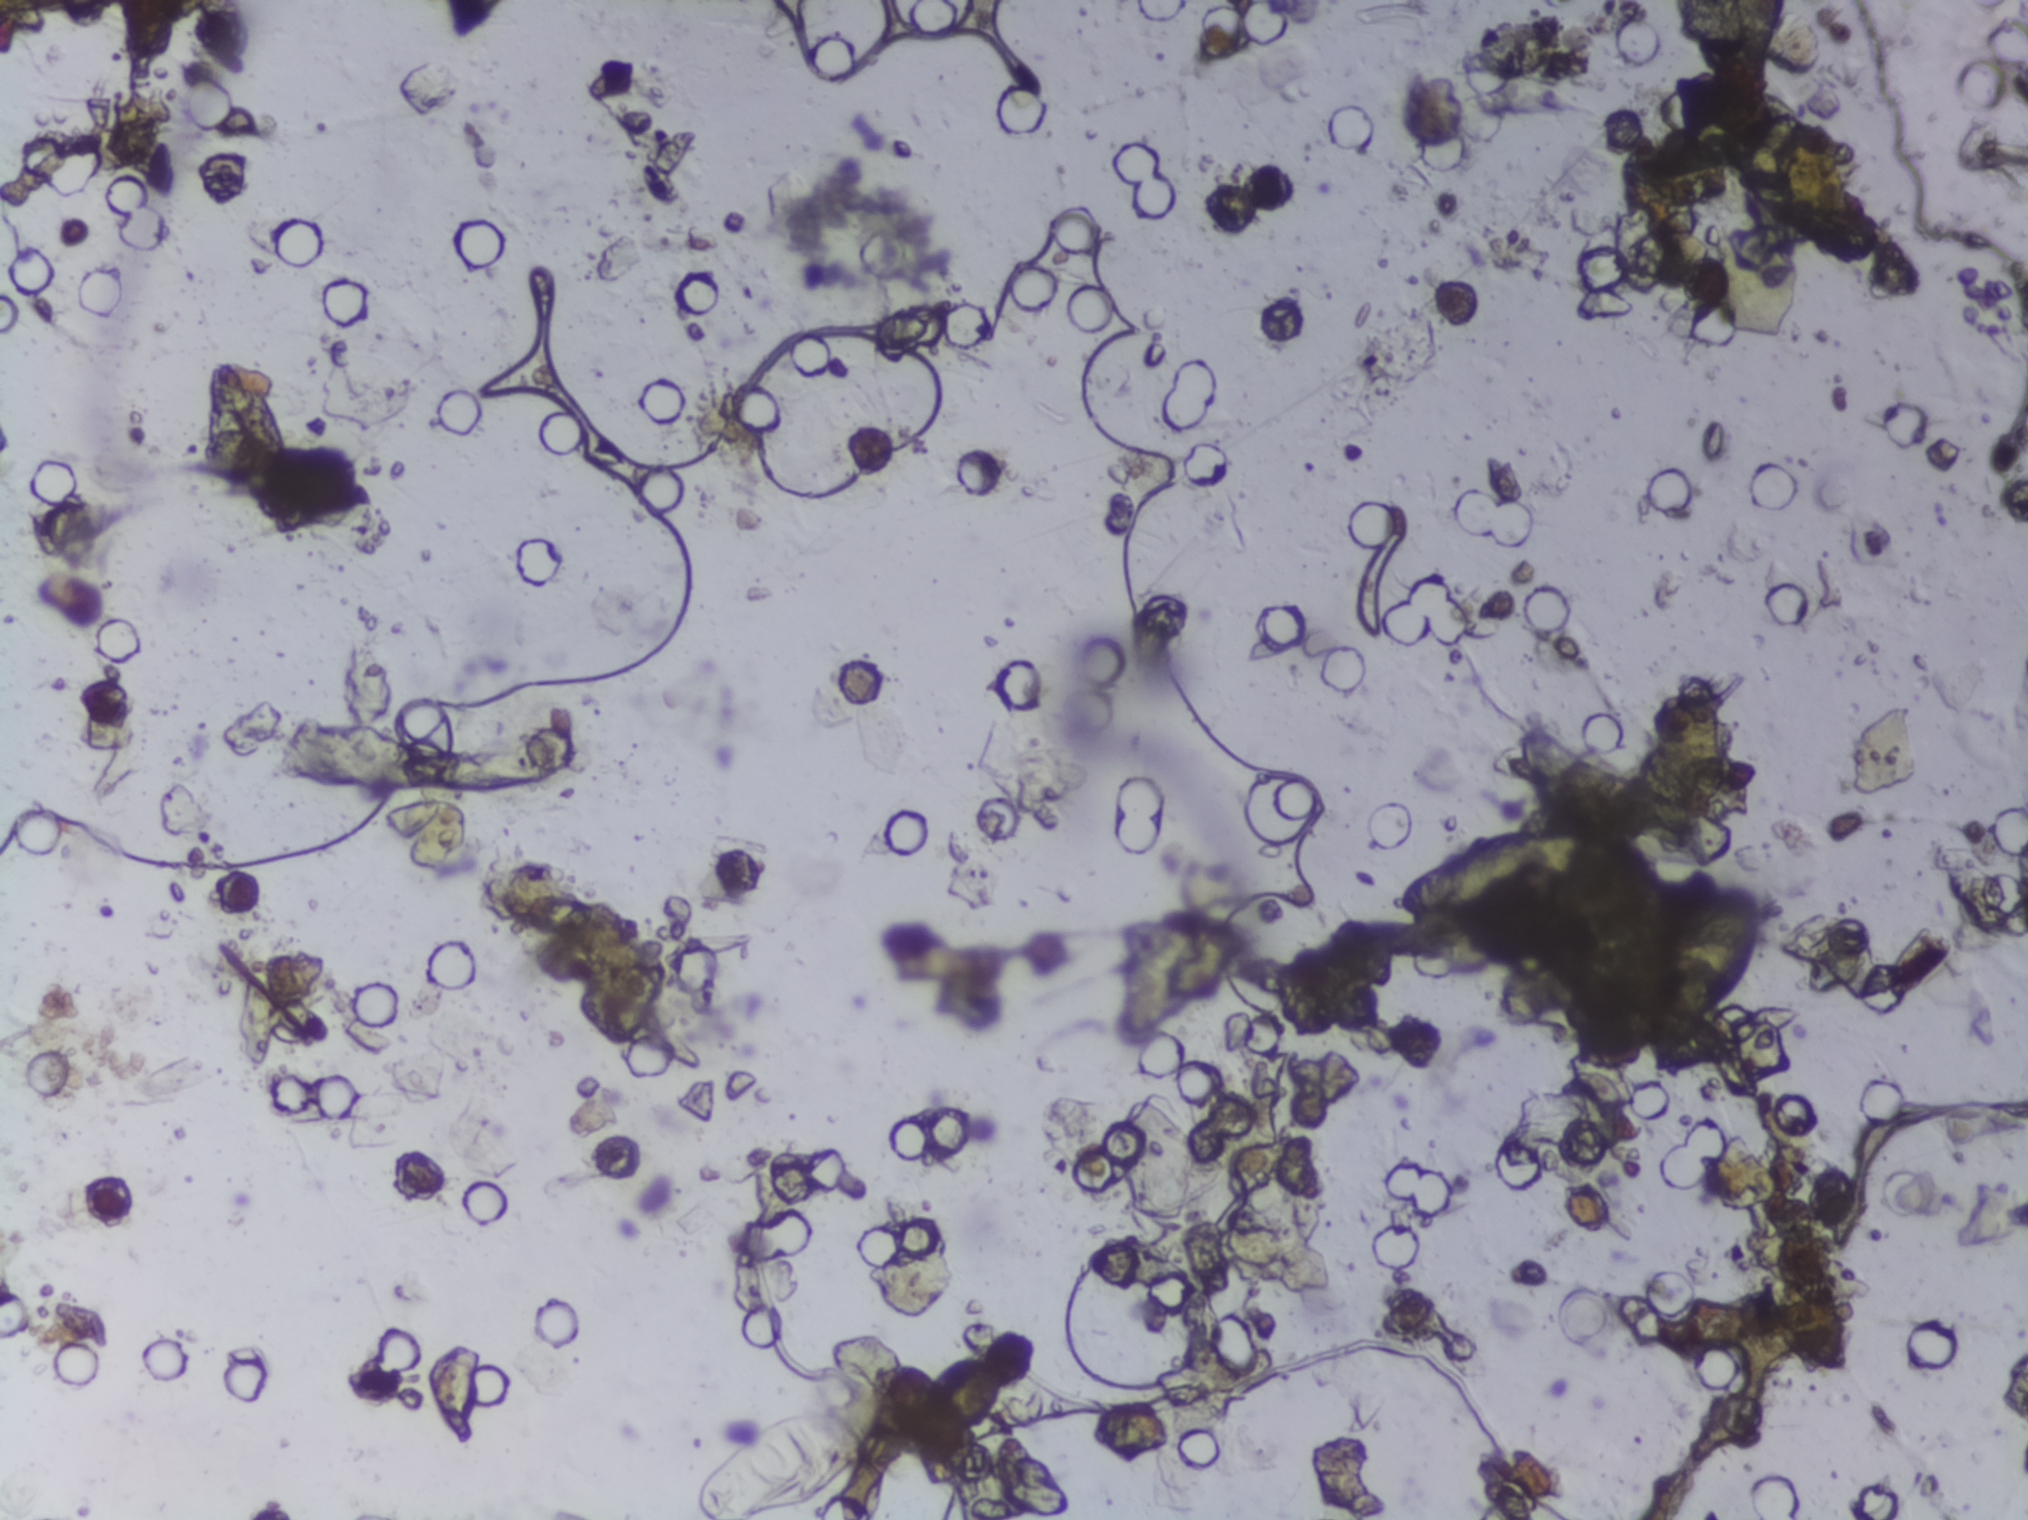
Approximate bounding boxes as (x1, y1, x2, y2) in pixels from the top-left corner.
Schistosoma eggs are outlined in the expert annotation at (681, 1410, 880, 1519) (reaching the bottom edge of the frame); (1388, 814, 1615, 923); (1639, 876, 1761, 1074) (left to right). A single outlined area may contain several eggs.
Photograph from an automated digital microscope: urine filter membrane, 4× objective.